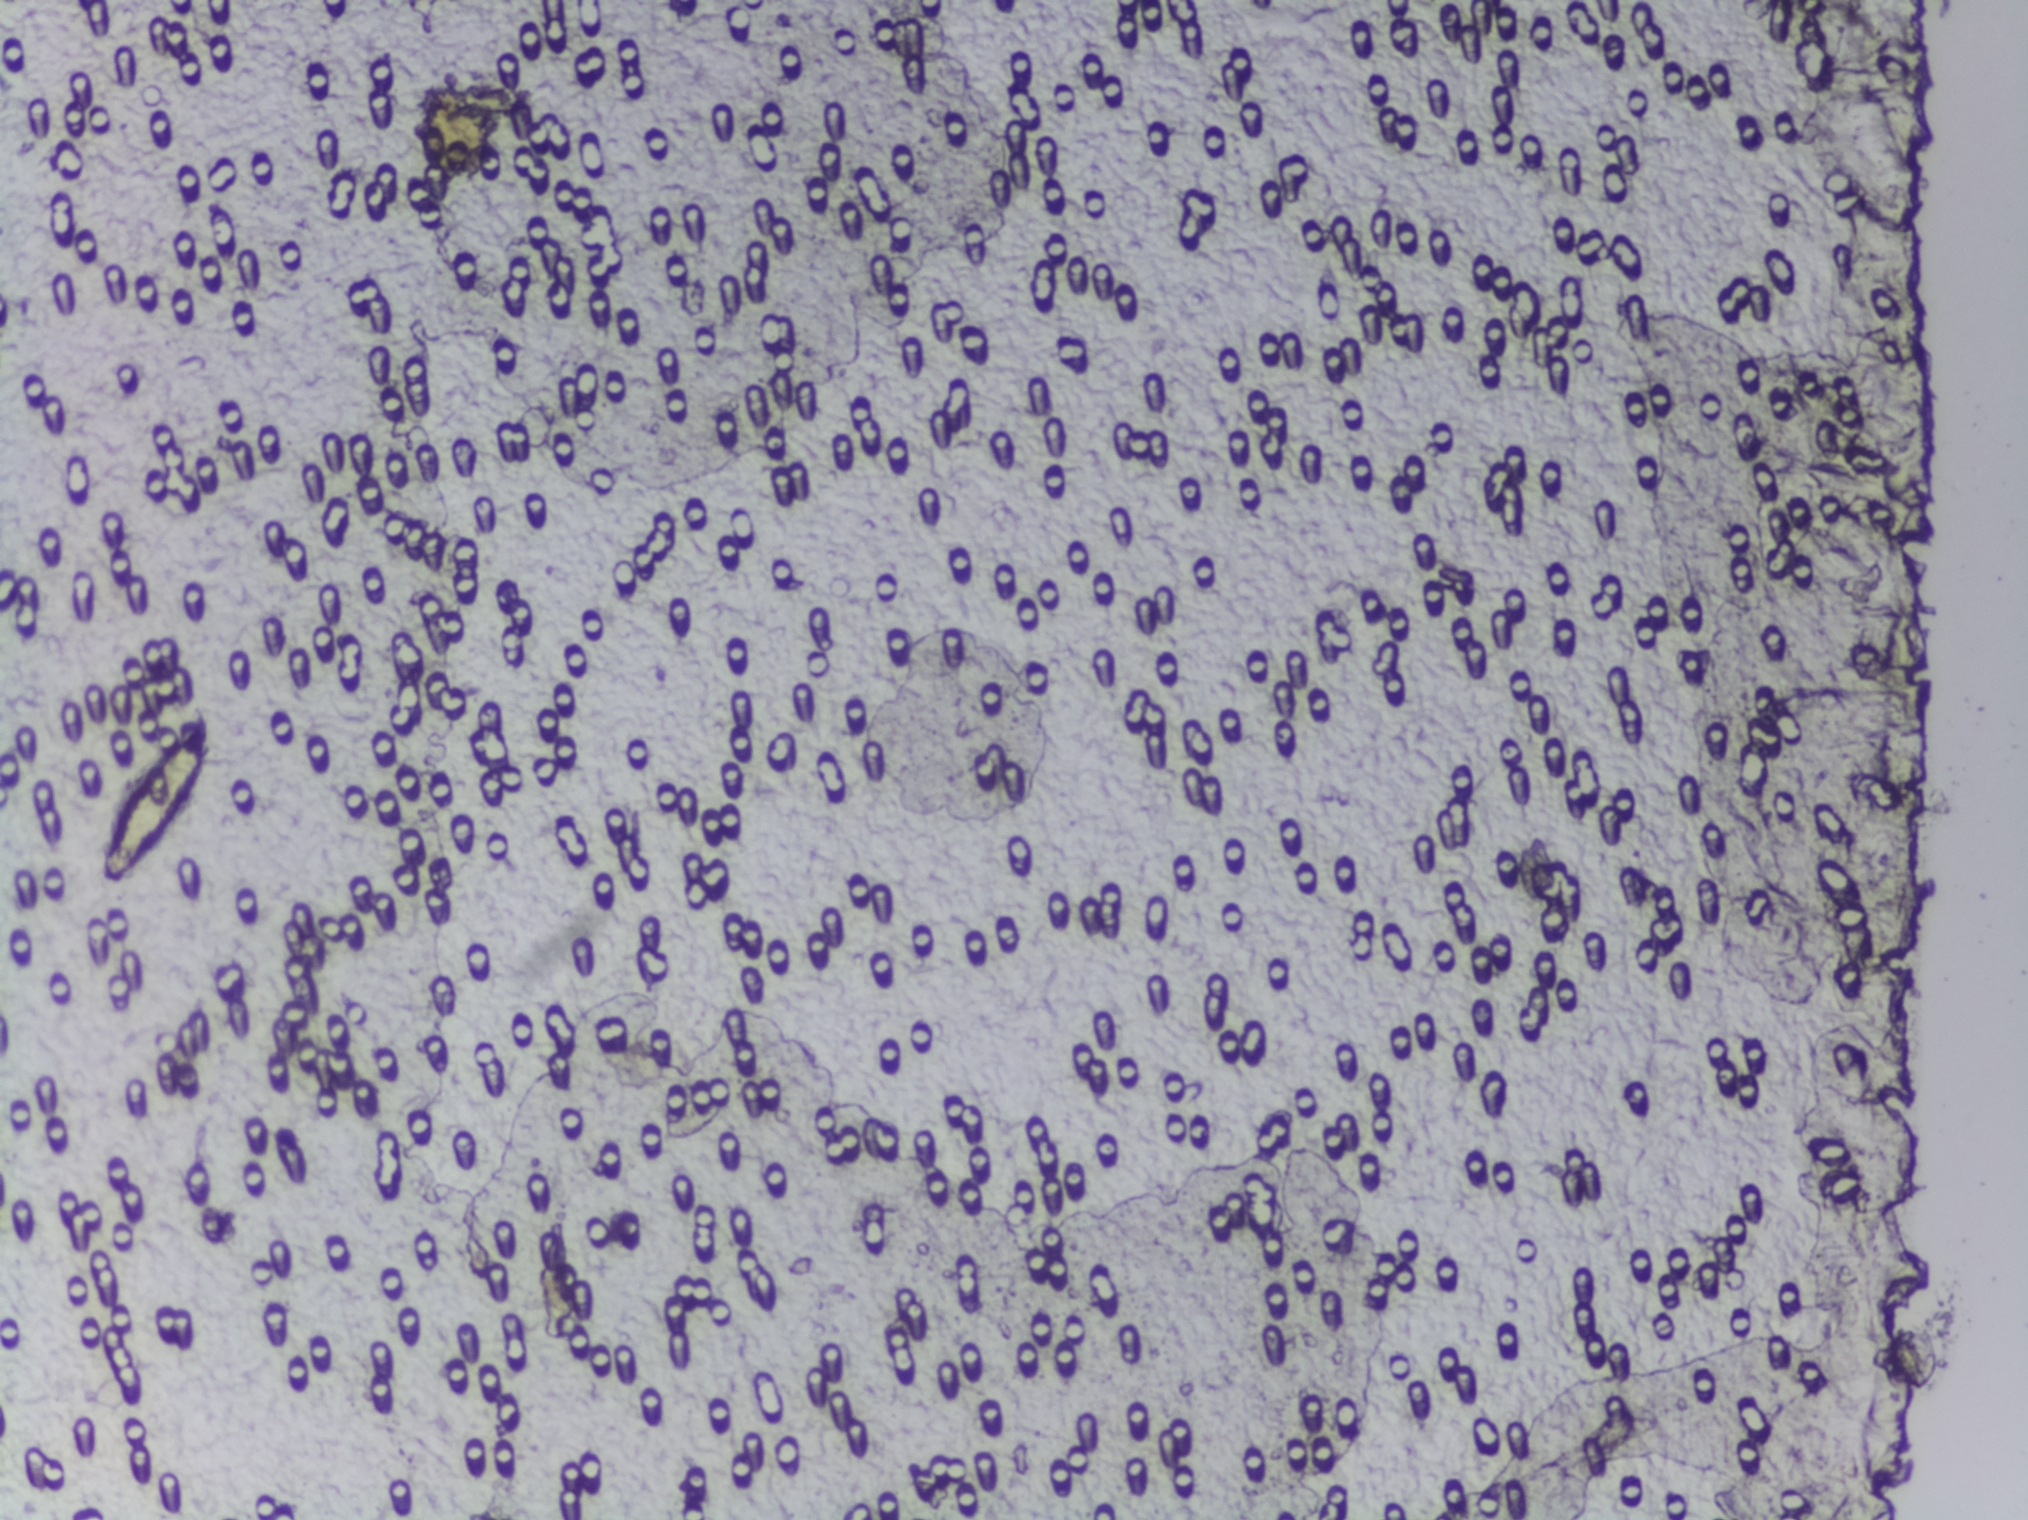
Photomicrograph of a urine filtration membrane, 4× objective.
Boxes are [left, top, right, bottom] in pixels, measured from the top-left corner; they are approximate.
Findings: one area outlined as Schistosoma eggs. Location: [97, 720, 216, 883]. An outlined area can hold more than one egg.